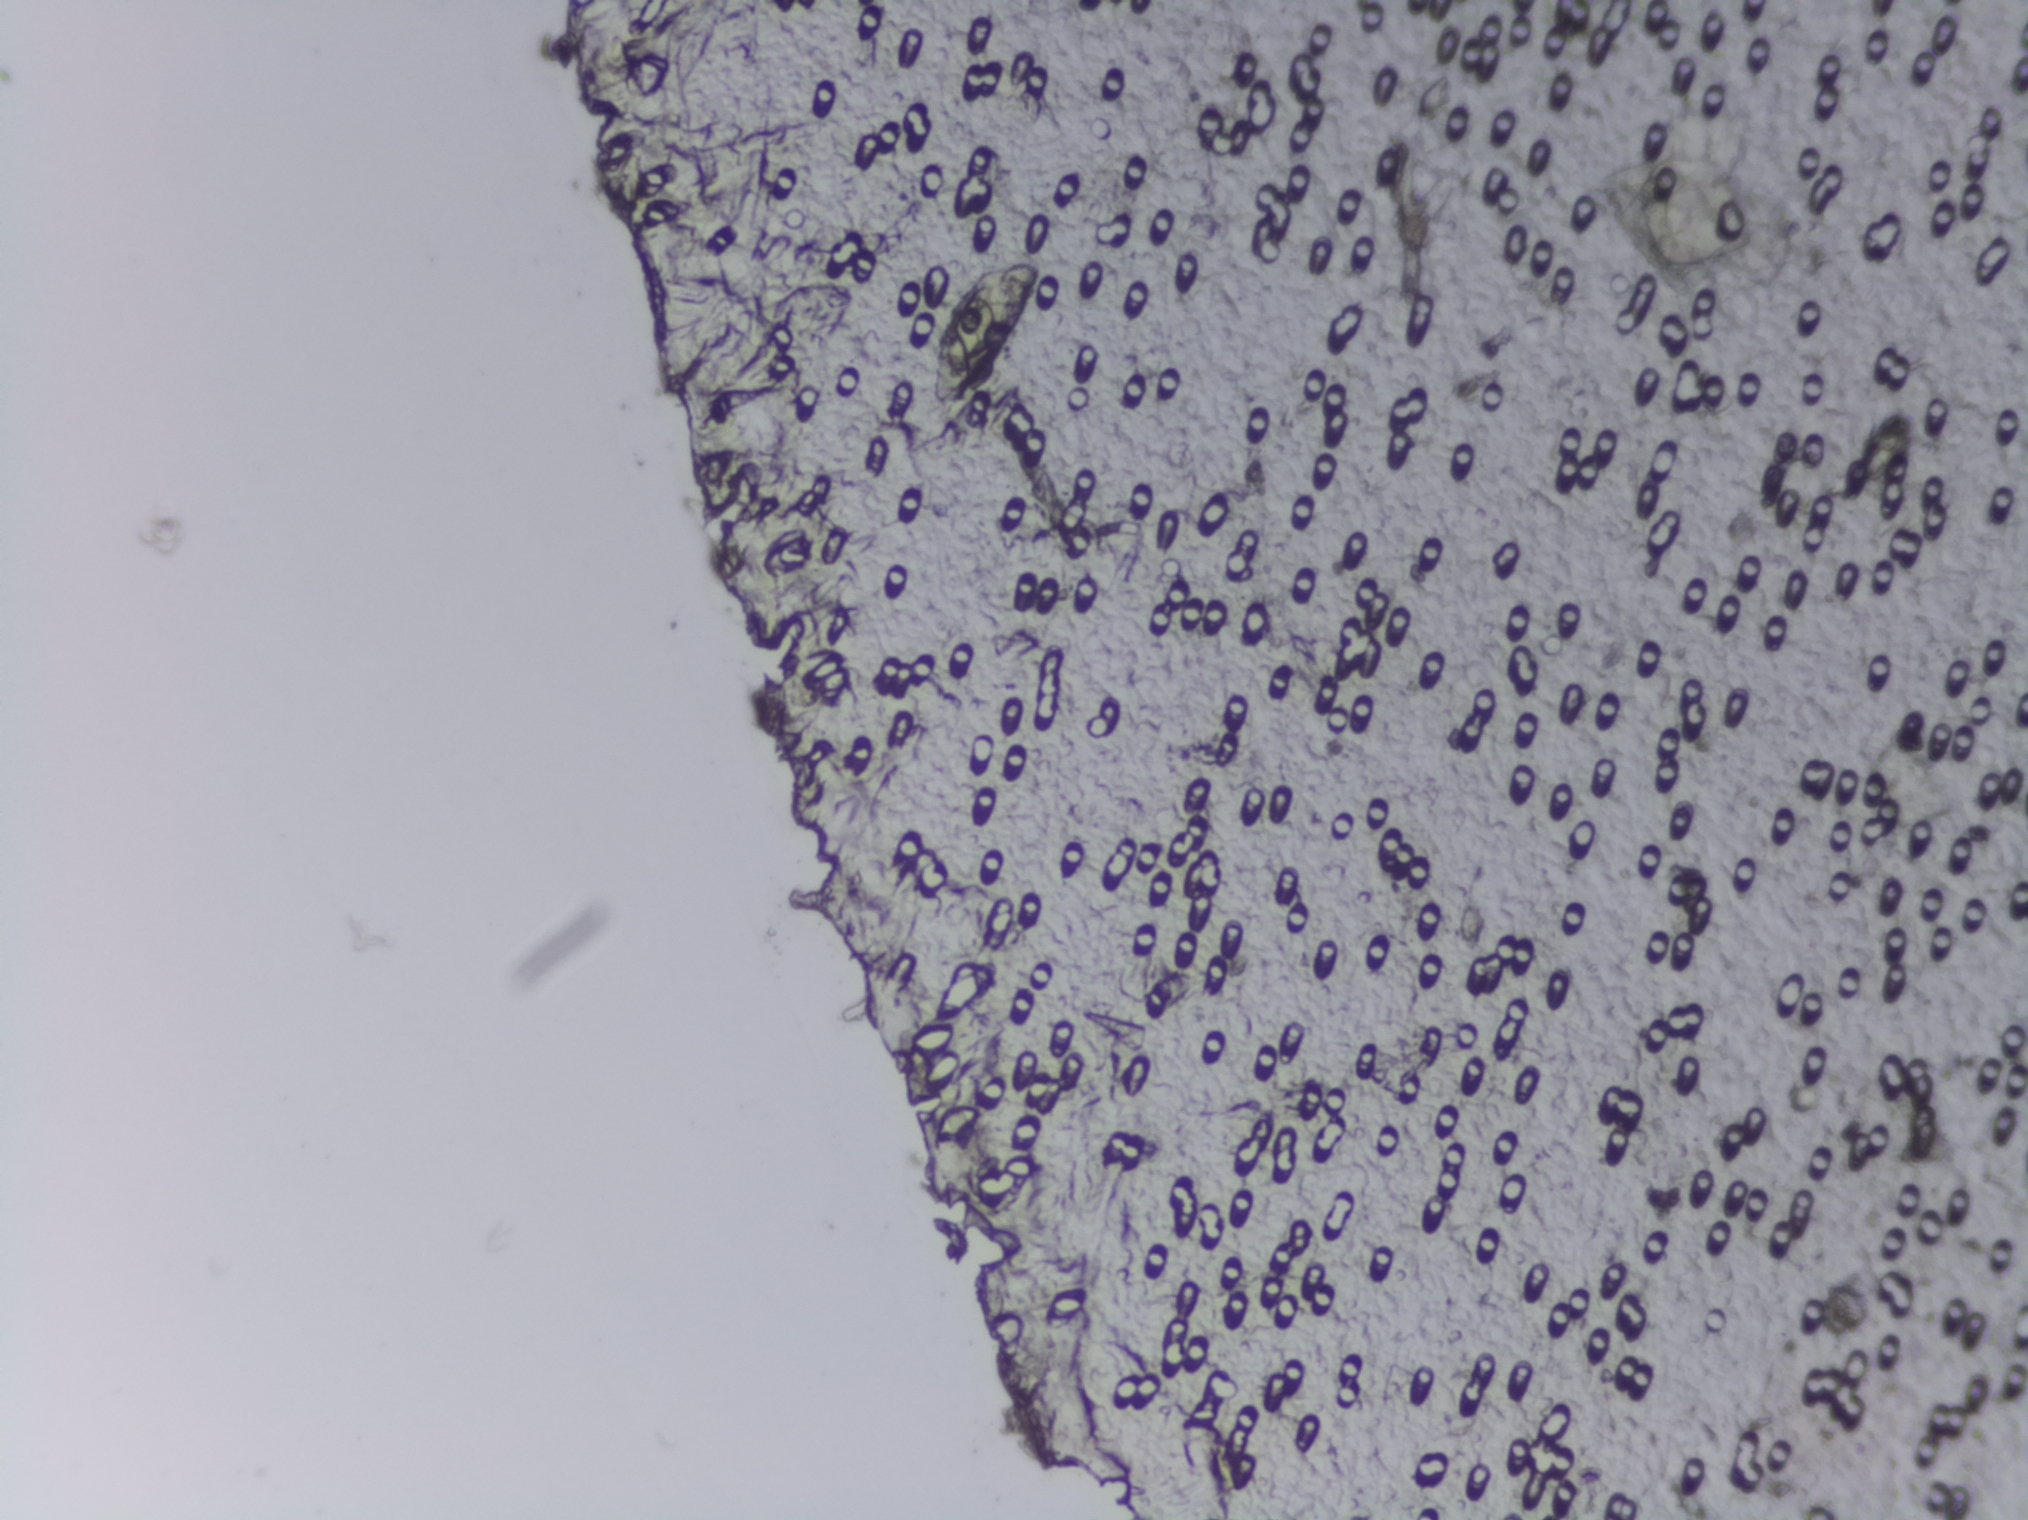
Urine filtration membrane under a 4× objective, photographed by an automated digital microscope.
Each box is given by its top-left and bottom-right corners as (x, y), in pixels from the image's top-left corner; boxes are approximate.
Schistosoma eggs are outlined in the expert annotation at top-left (926, 254), bottom-right (1047, 412). The marked pixels themselves, not the box around them, cover about 0.4% of the image. Eggs that touch can end up inside the same outlined area. Any one outlined egg may, rarely, be S. mansoni rather than S. haematobium.